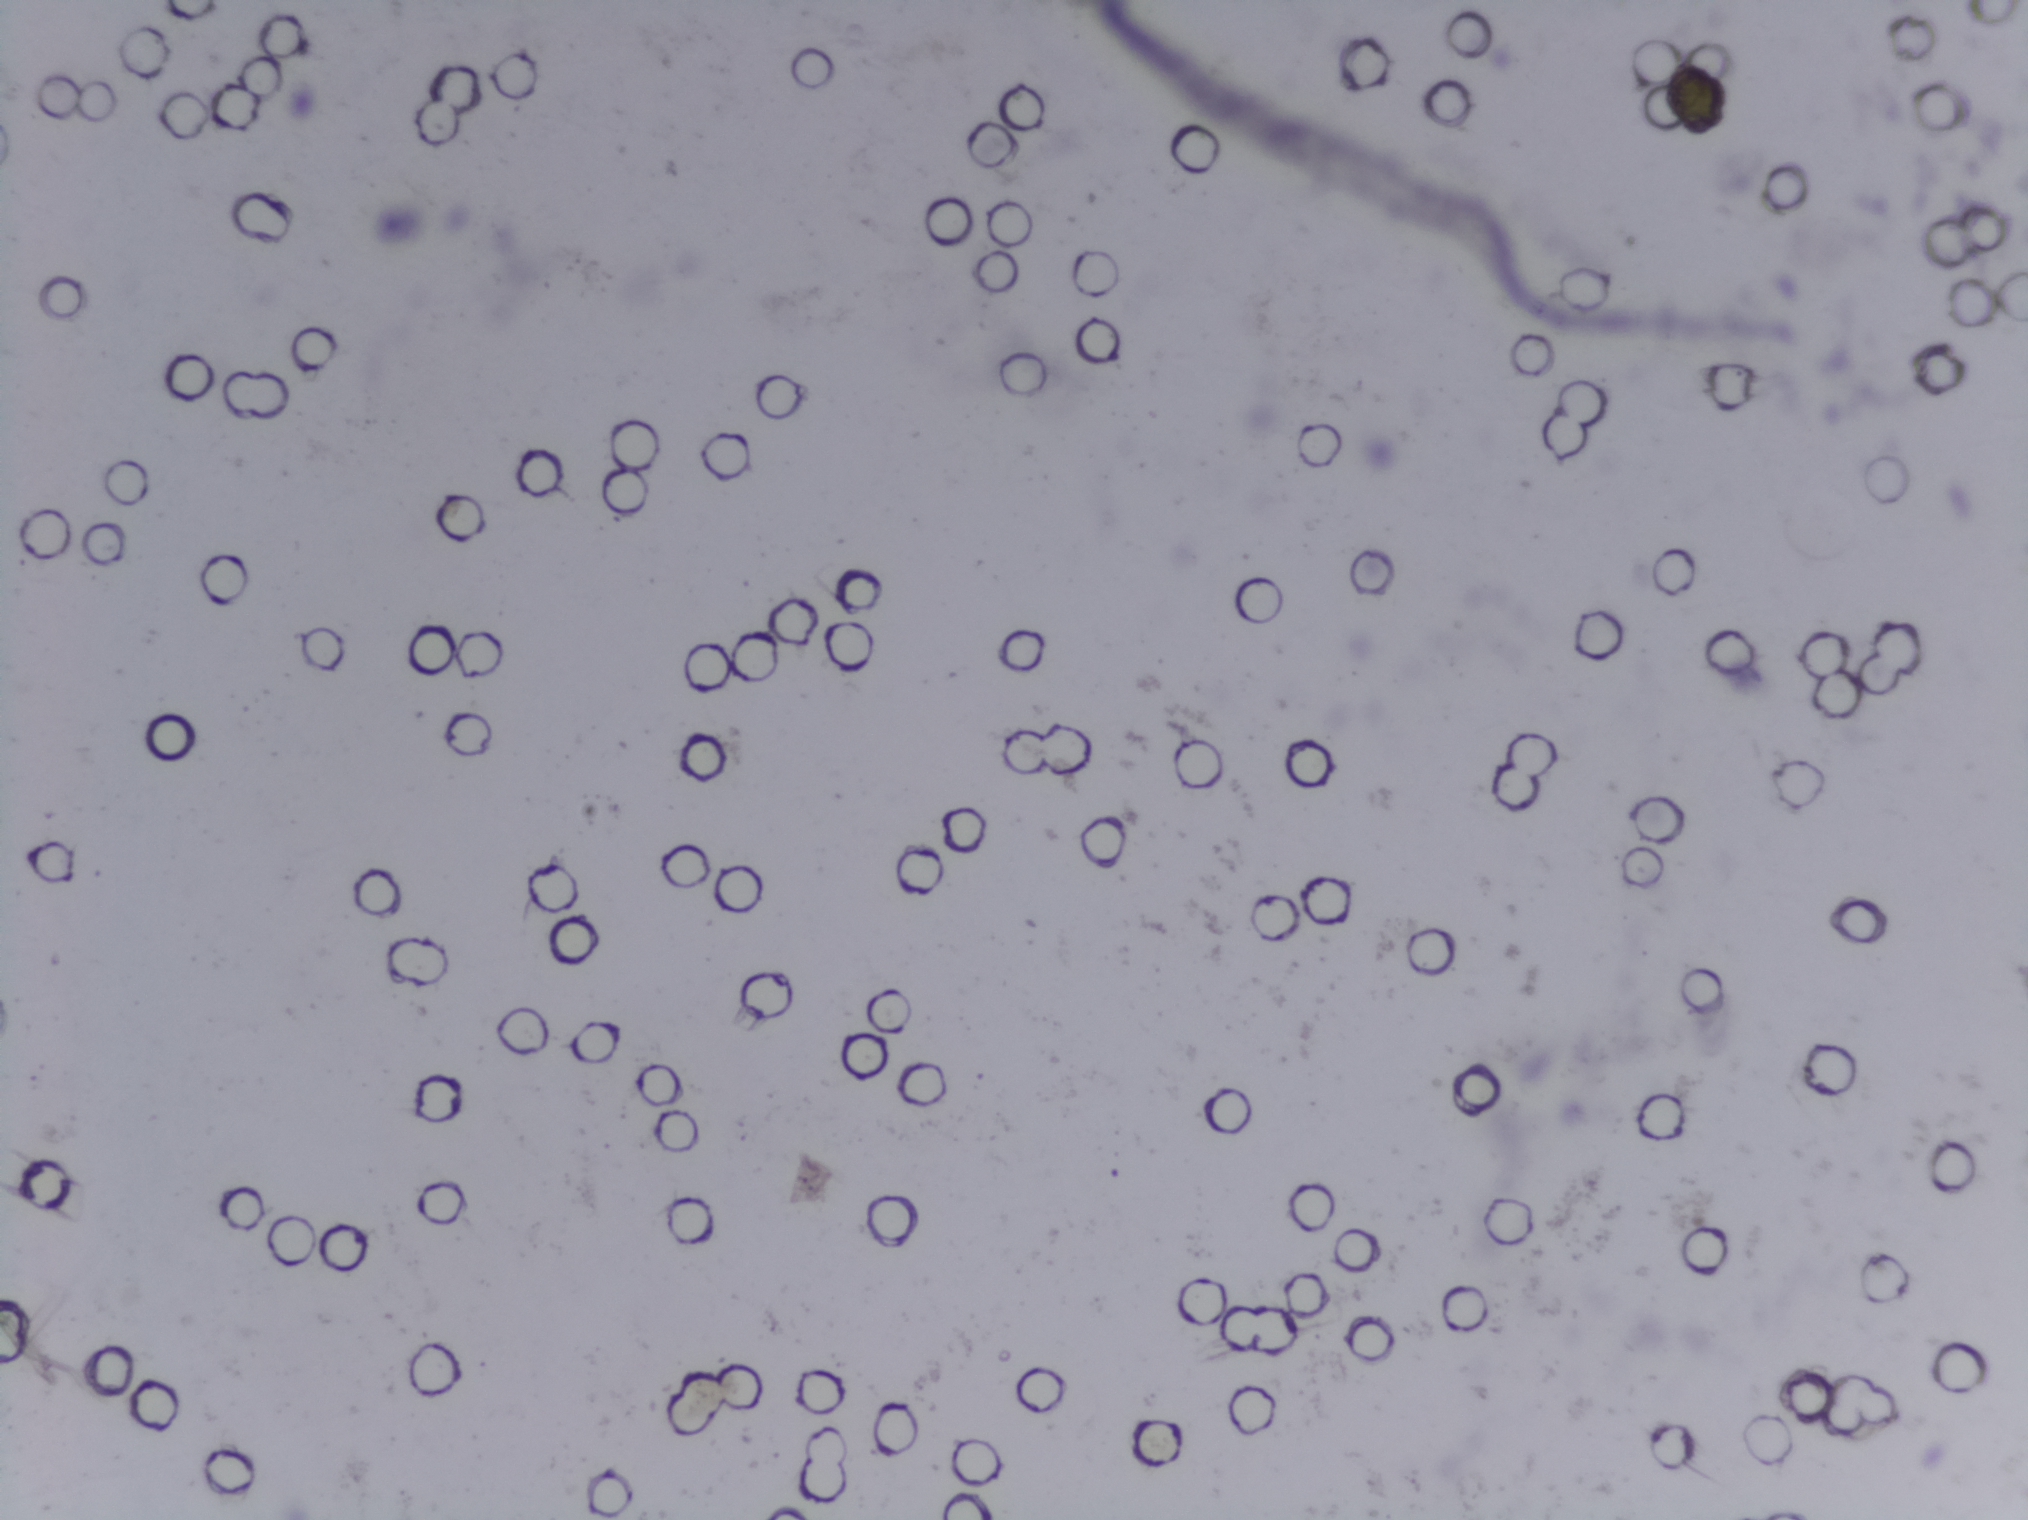
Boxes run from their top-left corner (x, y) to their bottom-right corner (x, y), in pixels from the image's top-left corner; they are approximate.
The expert annotation outlines no Schistosoma egg in this image.
Urine filter membrane photographed through a 4× microscope objective.